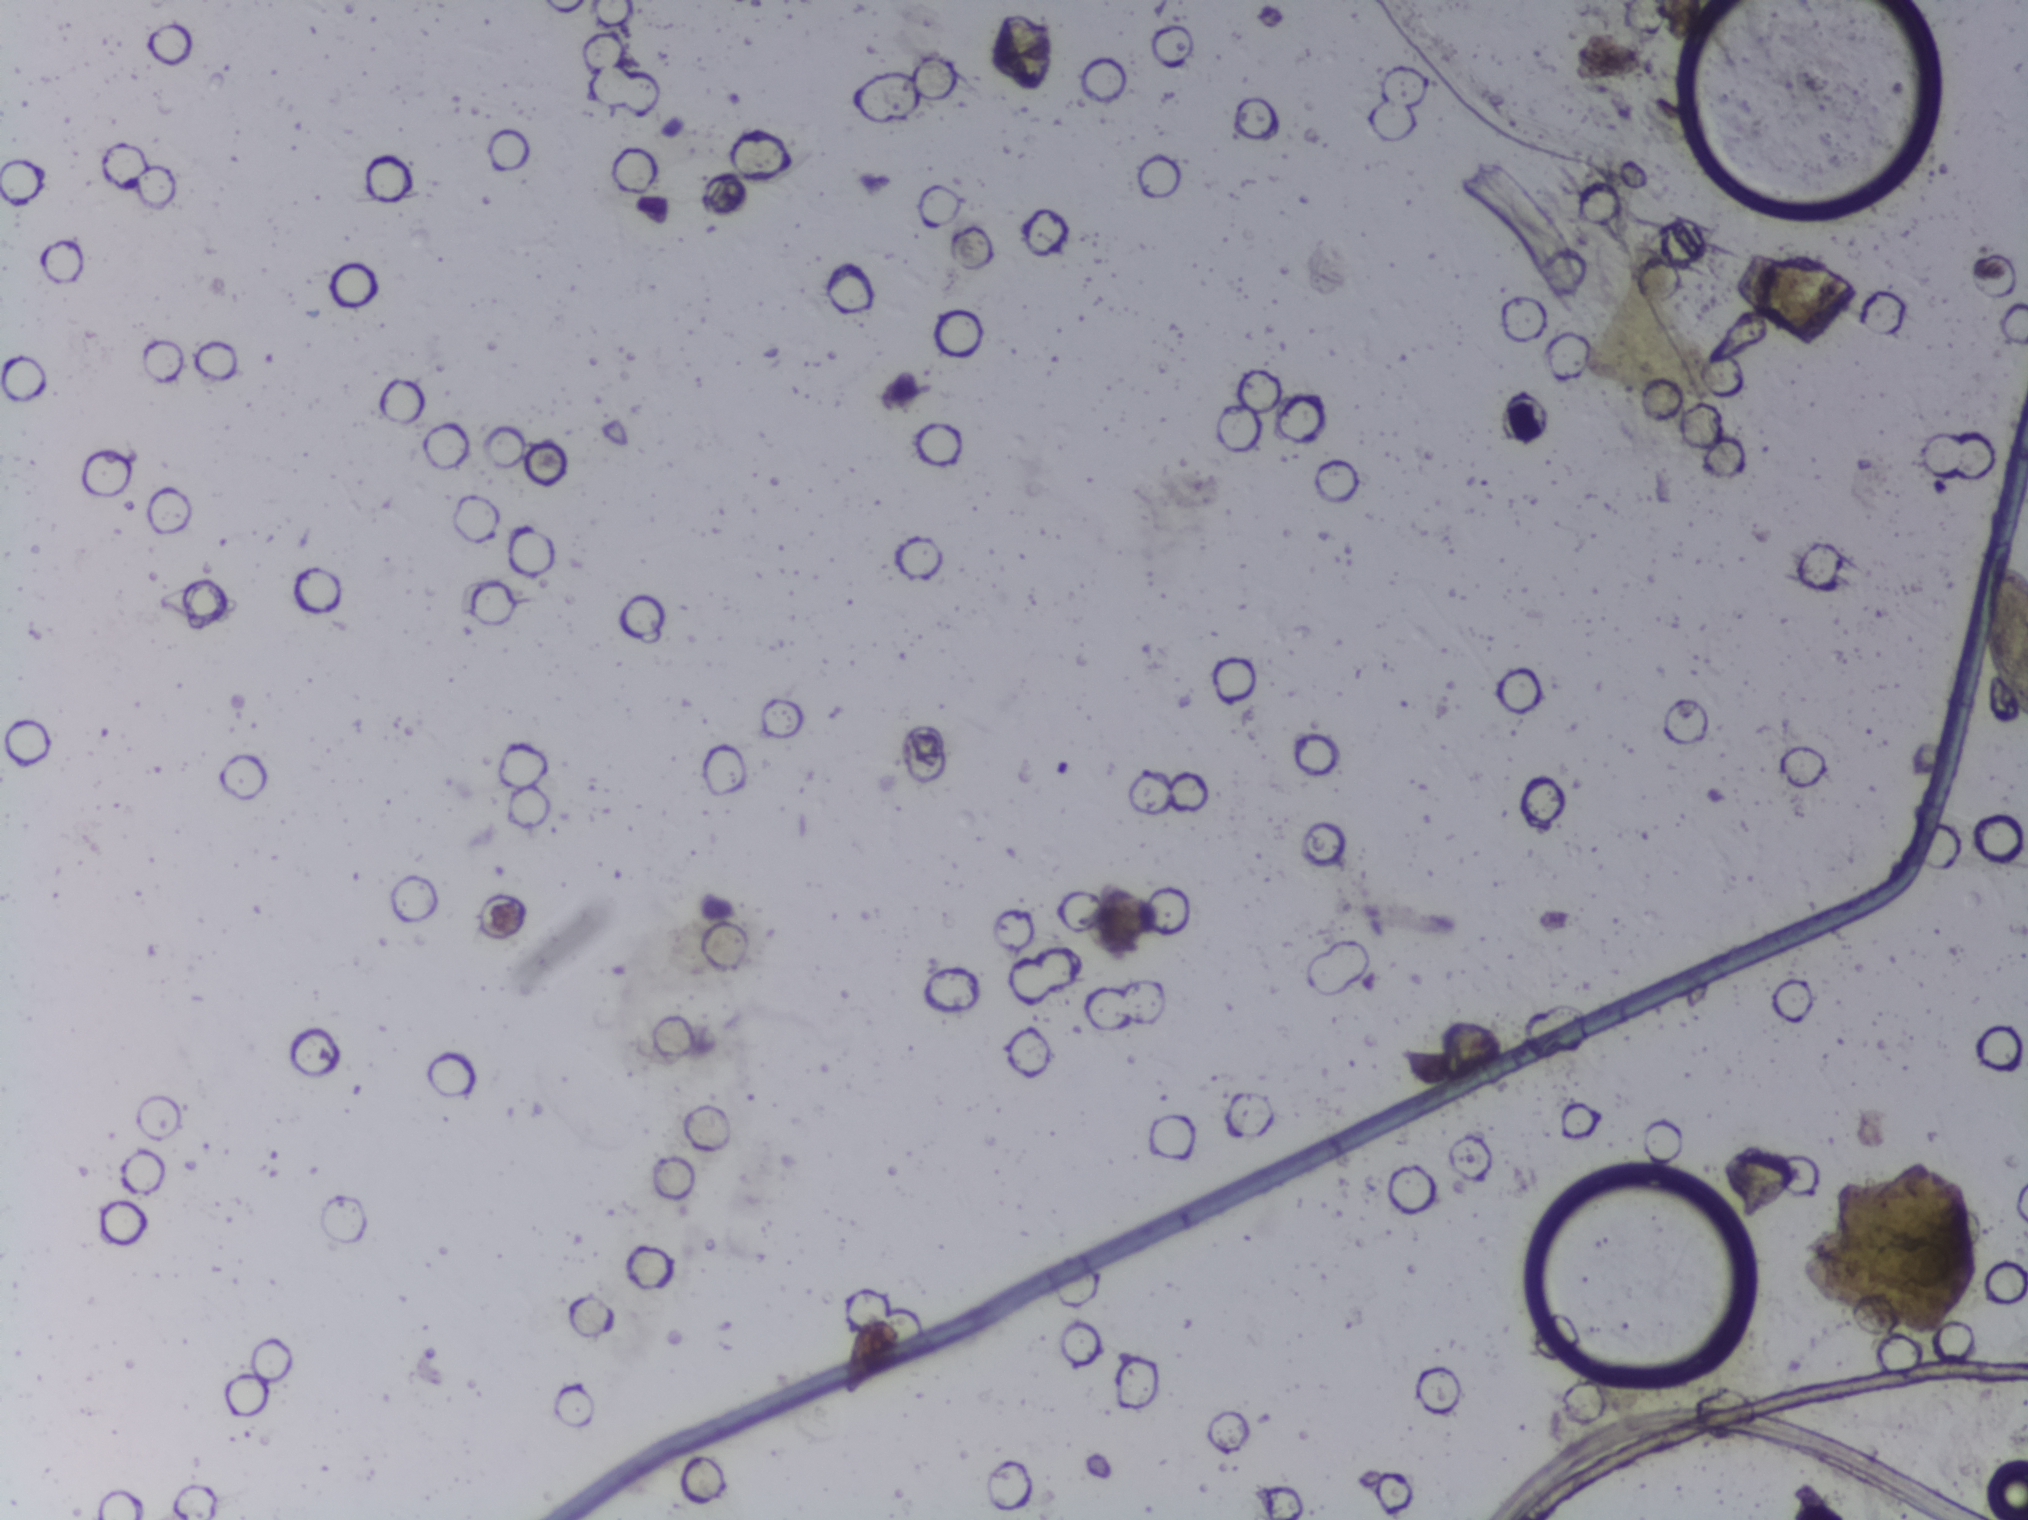
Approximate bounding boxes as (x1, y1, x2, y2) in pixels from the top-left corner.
Areas outlined as Schistosoma eggs:
1. (1979, 557, 2027, 722) (reaching the right edge of the frame)
The marked pixels themselves, not the box around them, cover about 0.2% of the image. Eggs that touch can end up inside the same outlined area. A marked egg may occasionally be S. mansoni rather than S. haematobium.
Urine filter membrane photographed through a 4× microscope objective.